Urine filter membrane photographed through a 4× microscope objective.
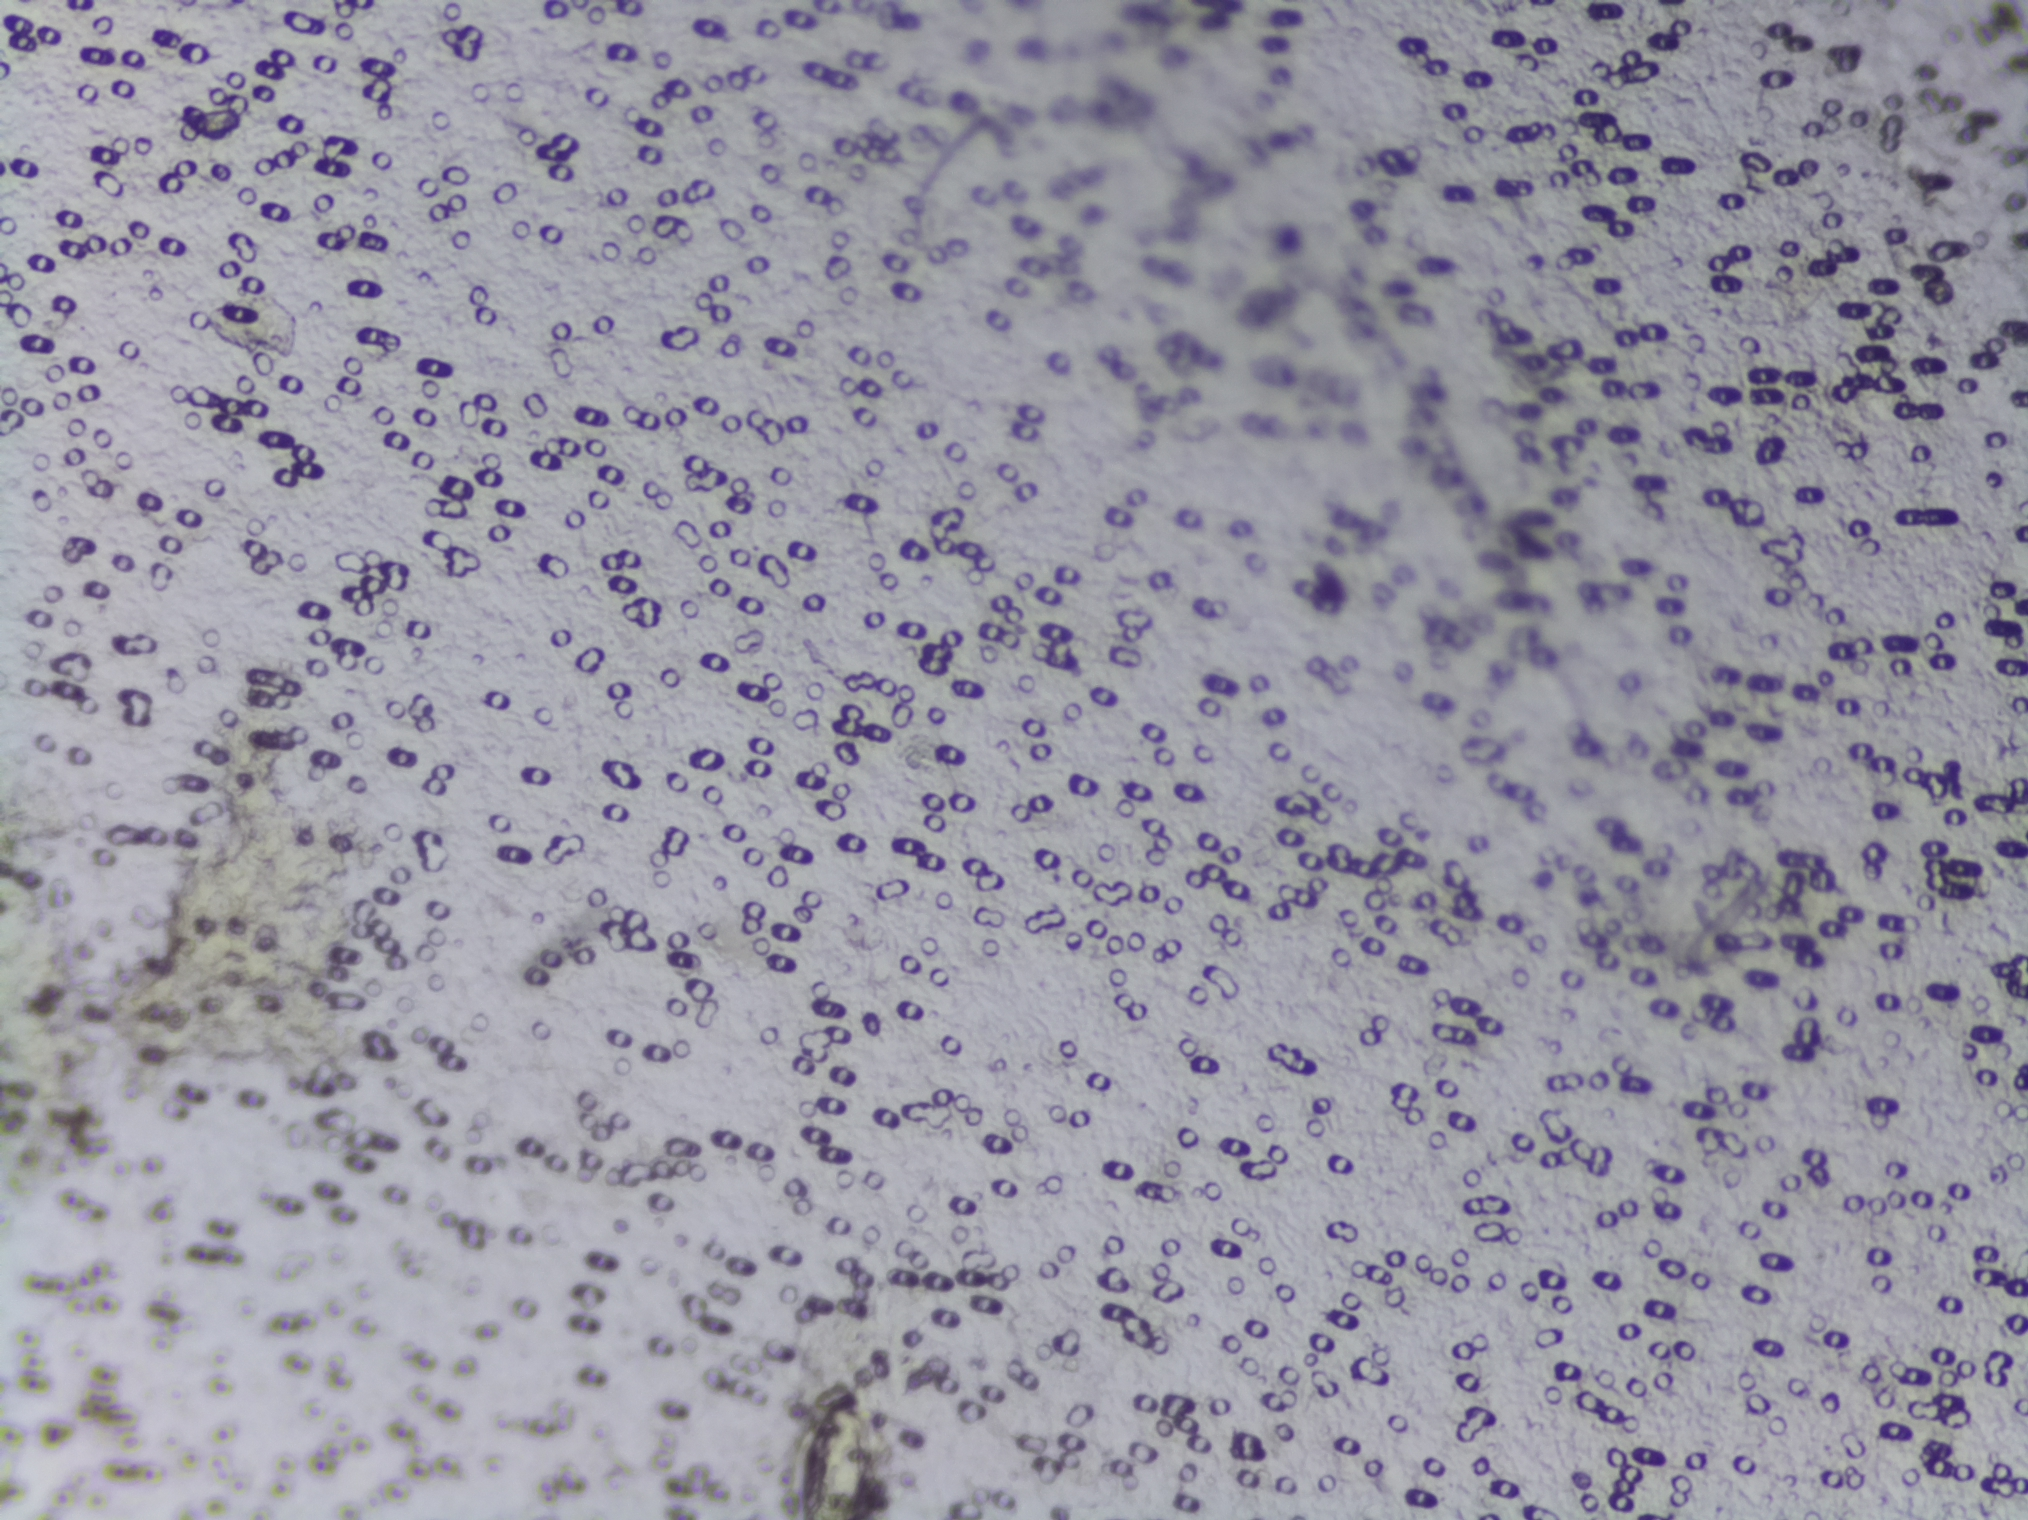
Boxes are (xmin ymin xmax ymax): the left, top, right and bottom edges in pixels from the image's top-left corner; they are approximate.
Schistosoma eggs are outlined in one area of this image: (xmin=789 ymin=1380 xmax=877 ymax=1519) (reaching the bottom edge of the frame). Eggs that touch can end up inside the same outlined area.